One field of view of a urine filter membrane, 4× objective, 2028 × 1520 pixels.
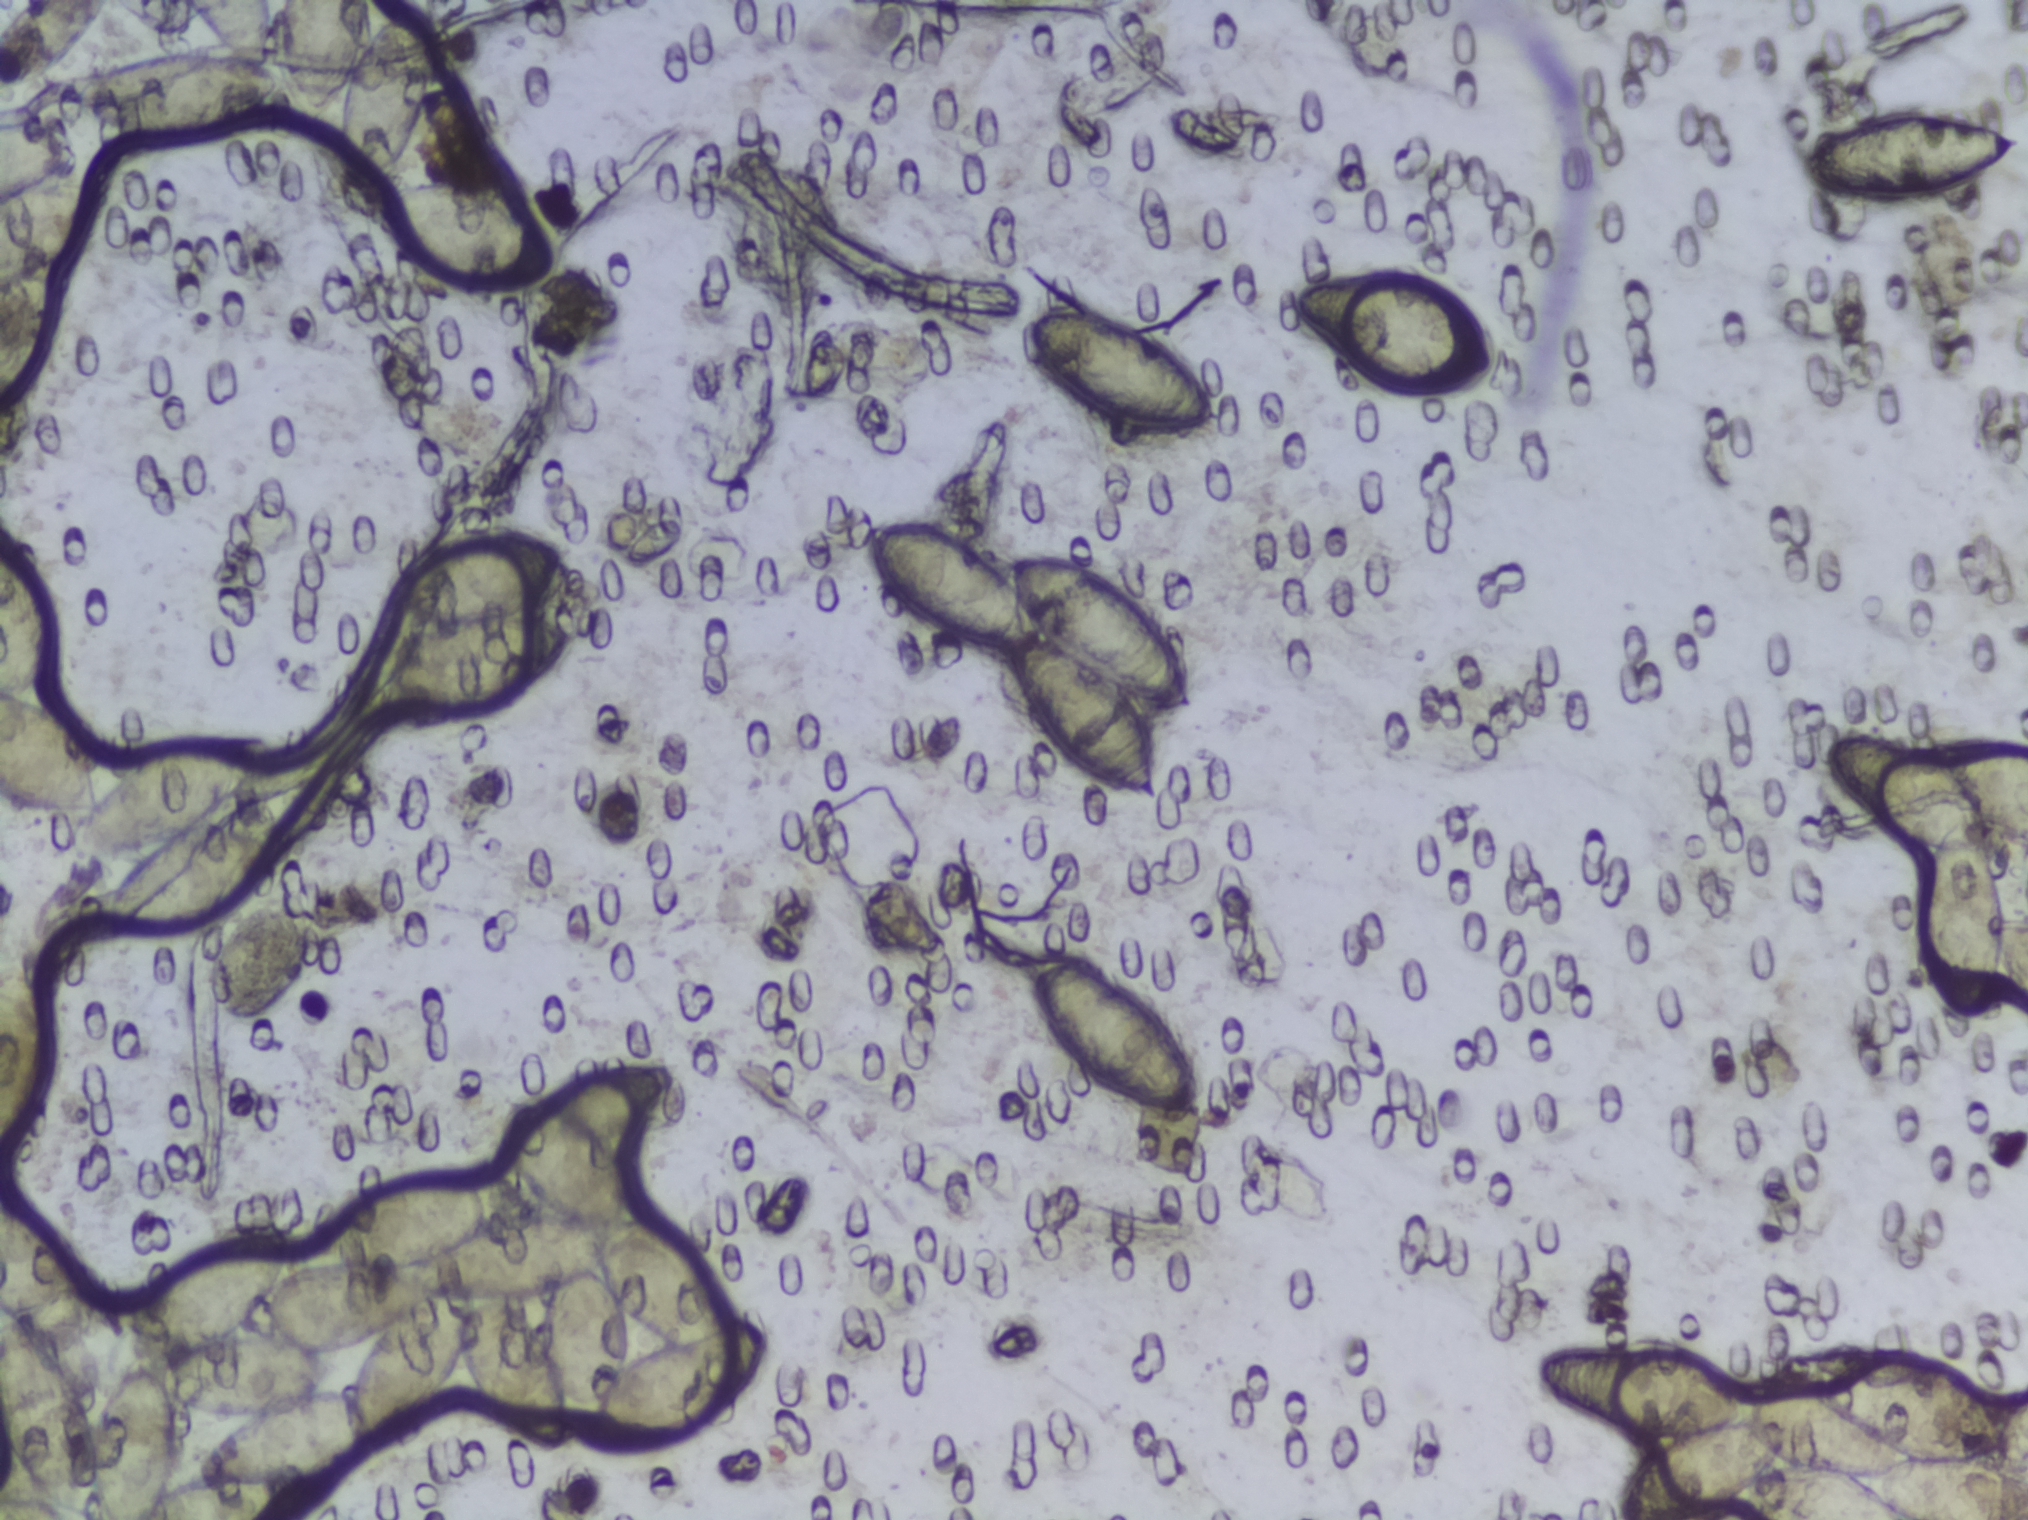
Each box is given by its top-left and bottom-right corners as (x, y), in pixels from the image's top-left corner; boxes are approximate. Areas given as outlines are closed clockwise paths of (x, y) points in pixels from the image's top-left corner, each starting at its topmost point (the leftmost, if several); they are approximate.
Schistosoma eggs are outlined in 14 areas of this image, listed from left to right: box top-left (0, 942), bottom-right (57, 1153) (reaching the left edge of the frame); box top-left (0, 109), bottom-right (105, 412) (reaching the left edge of the frame); outline (0, 521), (29, 545), (57, 591), (63, 648), (40, 693), (60, 700), (87, 730), (105, 785), (167, 739), (220, 737), (259, 741), (271, 749), (269, 772), (257, 788), (199, 829), (256, 831), (287, 846), (289, 866), (265, 898), (198, 927), (116, 925), (106, 918), (106, 893), (113, 873), (130, 859), (82, 860), (72, 852), (78, 818), (24, 808), (0, 796) (eggs clustered together; reaching the left edge of the frame); box top-left (212, 885), bottom-right (315, 1025); outline (26, 0), (376, 0), (370, 29), (398, 2), (437, 0), (443, 42), (425, 120), (374, 191), (467, 181), (531, 203), (560, 262), (554, 284), (537, 294), (479, 294), (420, 278), (370, 221), (369, 196), (357, 204), (342, 204), (336, 196), (334, 122), (344, 97), (323, 110), (313, 128), (301, 130), (284, 96), (272, 33), (264, 61), (277, 87), (271, 108), (209, 136), (127, 138), (88, 132), (80, 124), (66, 89), (86, 69), (142, 53), (220, 48), (197, 26), (185, 36), (162, 34), (117, 8), (54, 78), (17, 93), (0, 92), (0, 26) (eggs clustered together; reaching the left and top edges of the frame); outline (646, 1056), (677, 1058), (683, 1085), (631, 1135), (605, 1145), (633, 1168), (651, 1196), (651, 1209), (668, 1214), (711, 1252), (737, 1314), (755, 1314), (769, 1330), (769, 1355), (755, 1395), (699, 1445), (619, 1471), (591, 1469), (569, 1451), (545, 1457), (483, 1413), (461, 1377), (433, 1422), (403, 1448), (362, 1457), (290, 1519), (64, 1519), (30, 1492), (0, 1440), (0, 1182), (15, 1182), (27, 1192), (79, 1244), (89, 1264), (103, 1323), (89, 1354), (74, 1366), (94, 1410), (116, 1380), (110, 1342), (118, 1318), (162, 1270), (208, 1234), (238, 1218), (280, 1212), (292, 1246), (346, 1192), (414, 1172), (489, 1170), (513, 1186), (498, 1140), (498, 1112), (519, 1100), (514, 1096), (539, 1098), (560, 1076) (eggs clustered together; reaching the left and bottom edges of the frame); box top-left (380, 526), bottom-right (580, 712); outline (872, 517), (940, 524), (985, 552), (1005, 574), (1007, 555), (1019, 548), (1064, 549), (1105, 569), (1151, 613), (1187, 674), (1191, 706), (1134, 699), (1159, 766), (1158, 800), (1092, 785), (1061, 767), (1029, 721), (1006, 658), (906, 623), (867, 549); box top-left (1024, 950), bottom-right (1202, 1117); box top-left (1026, 307), bottom-right (1225, 433); box top-left (1292, 275), bottom-right (1495, 396); outline (1581, 1339), (1697, 1350), (1749, 1395), (1786, 1384), (1779, 1359), (1812, 1348), (1896, 1349), (1939, 1361), (1993, 1409), (2027, 1387), (2027, 1519), (1761, 1519), (1735, 1502), (1703, 1519), (1612, 1515), (1611, 1498), (1625, 1475), (1675, 1438), (1588, 1423), (1555, 1396), (1536, 1361), (1551, 1346) (eggs clustered together; reaching the right and bottom edges of the frame); box top-left (1793, 111), bottom-right (2021, 203); box top-left (1824, 730), bottom-right (2027, 1018) (reaching the right edge of the frame). About 20% of the image's pixels are marked (the marked pixels themselves, not the boxes and the outlines around them). An outlined area can hold more than one egg.